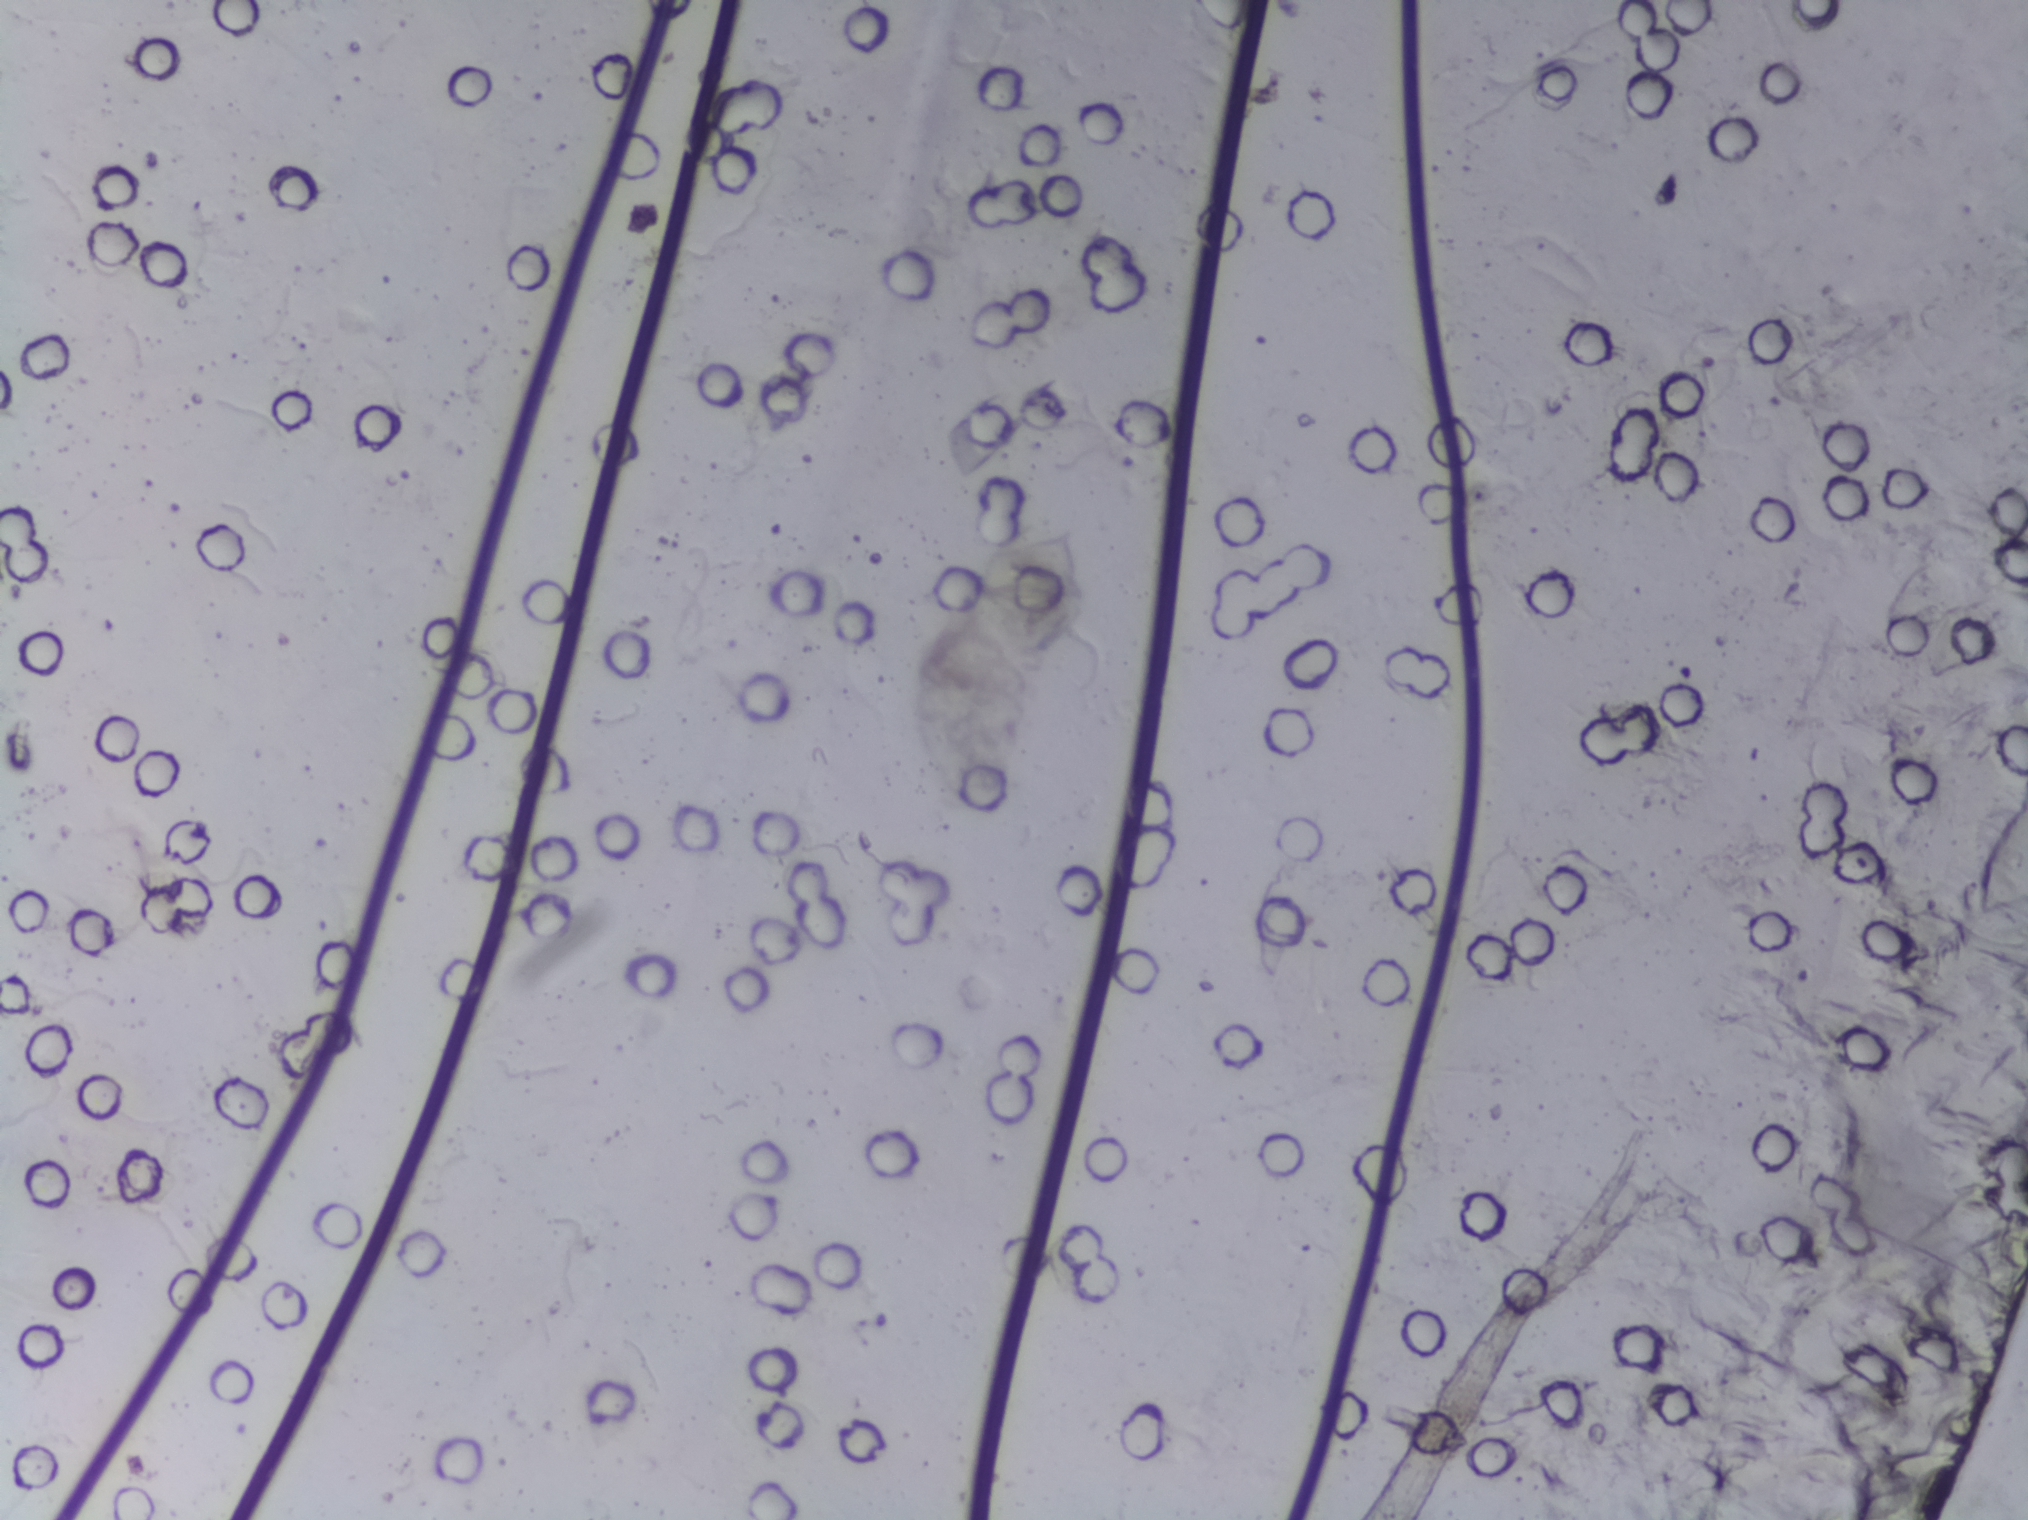
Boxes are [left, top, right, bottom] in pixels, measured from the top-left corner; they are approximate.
Schistosoma eggs, outlined areas: [919, 519, 1100, 829]. An outlined area can hold more than one egg.
Microscope photograph (4× objective) of a membrane that a urine sample was filtered through.